Photomicrograph of a urine filtration membrane, 4× objective. The image covers about 1.5 × 1.1 mm of the membrane.
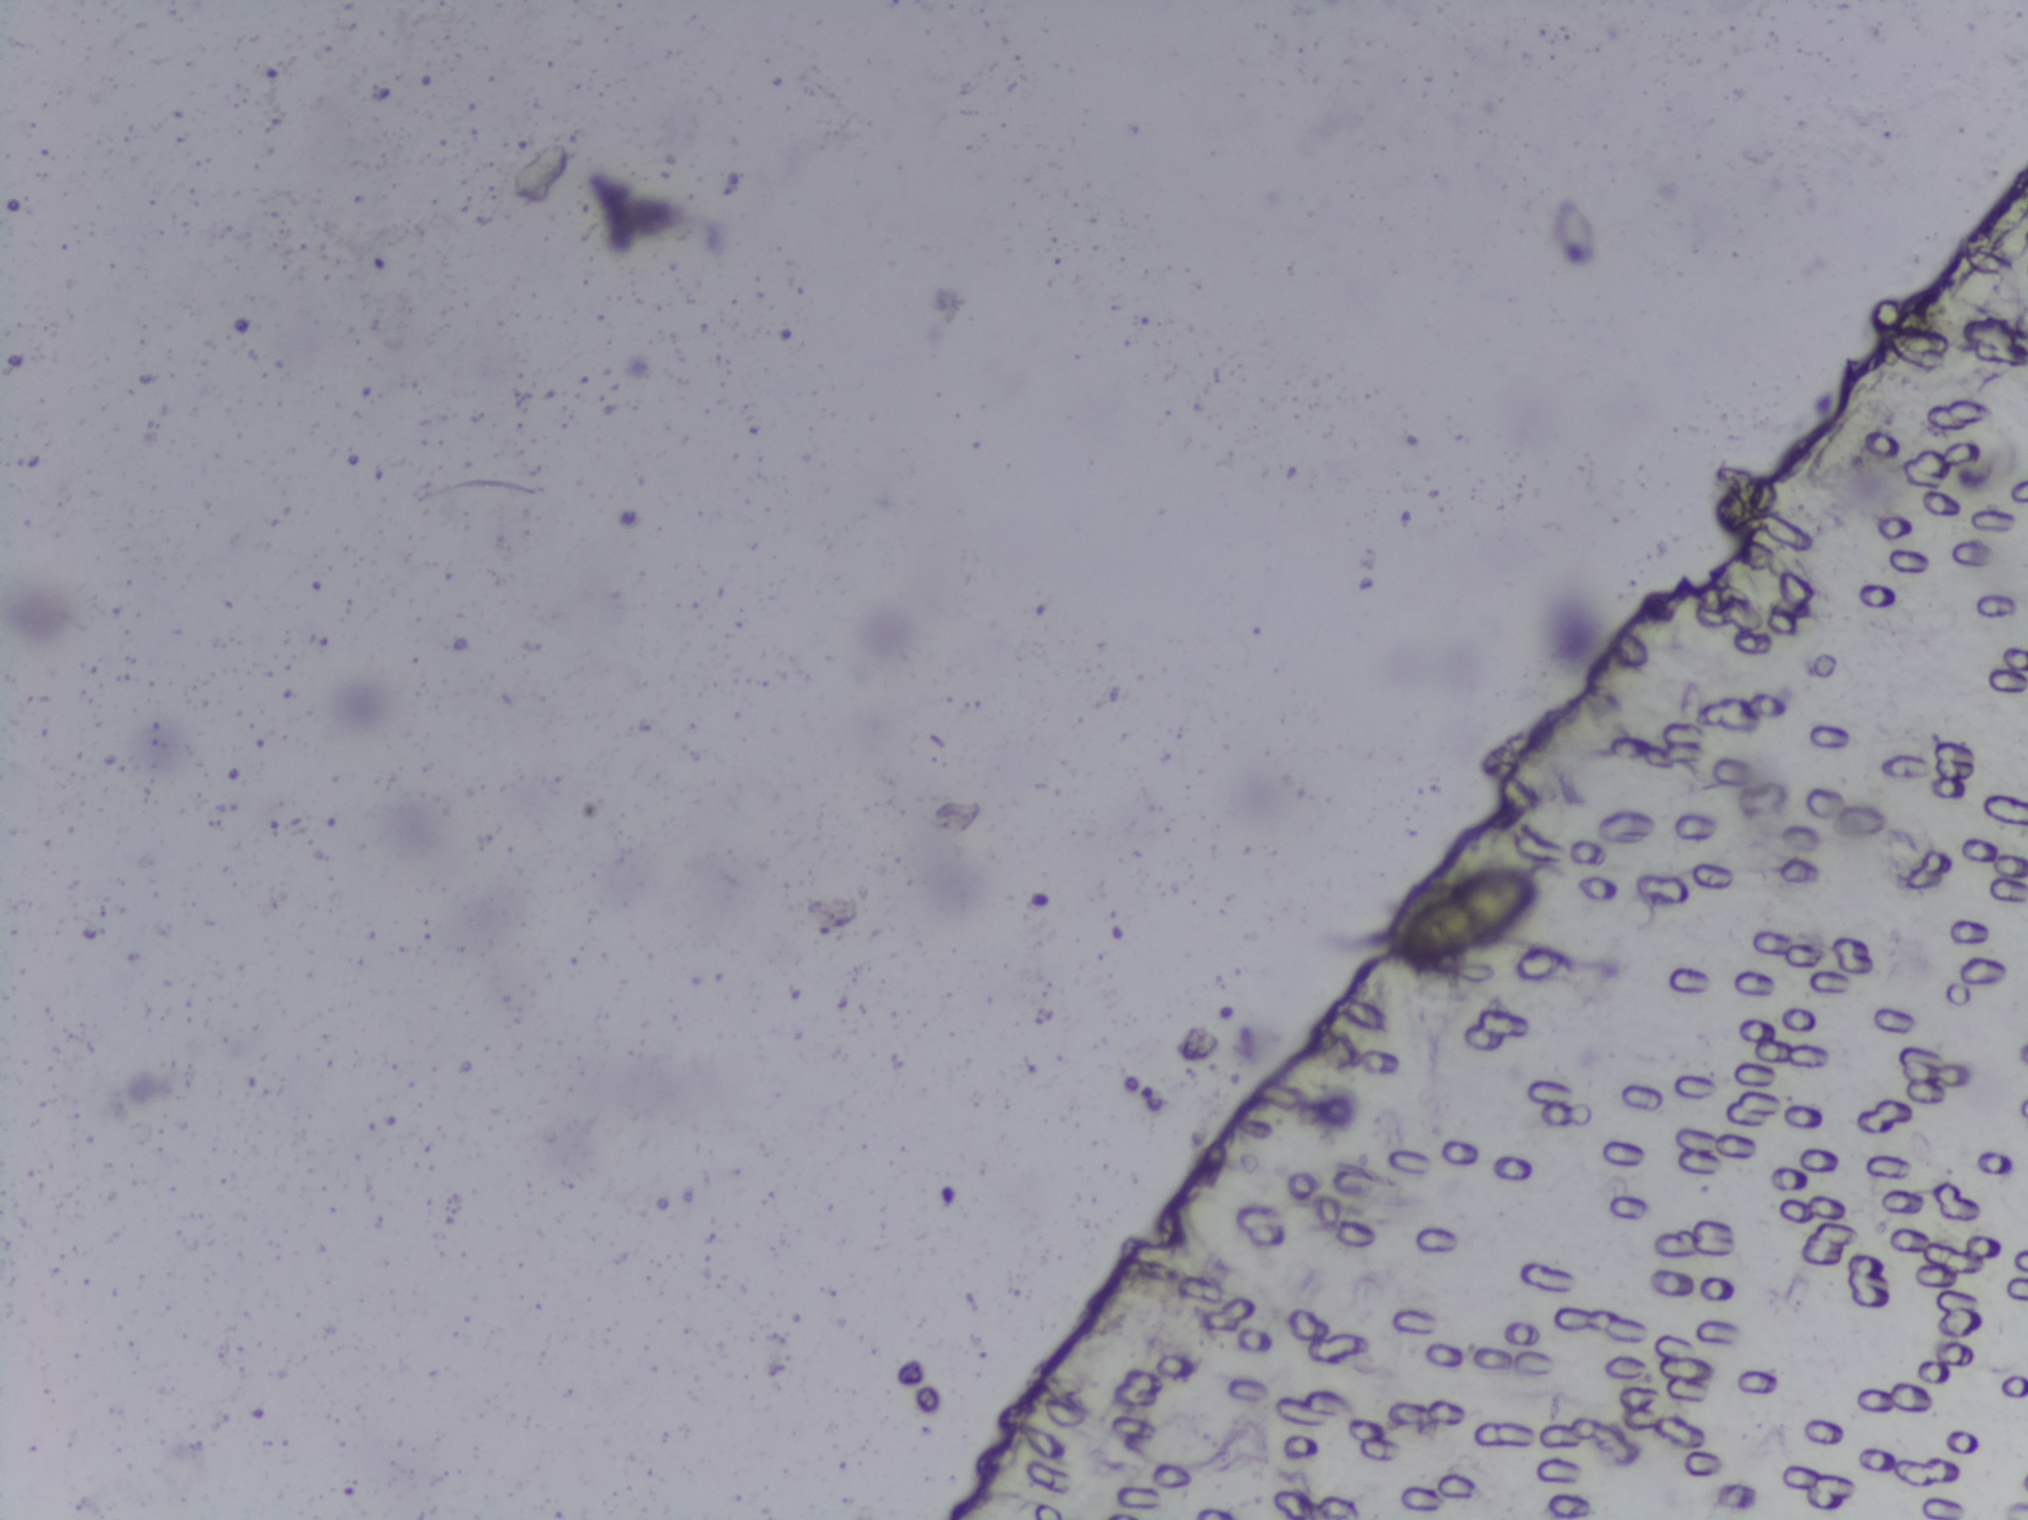
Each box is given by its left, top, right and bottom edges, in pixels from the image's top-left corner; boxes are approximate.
One area of this image is outlined as Schistosoma eggs: (left=1391, top=853, right=1555, bottom=982). Eggs that touch can end up inside the same outlined area. Any one outlined egg may, rarely, be S. mansoni rather than S. haematobium.